Photomicrograph of a urine filtration membrane, 4× objective.
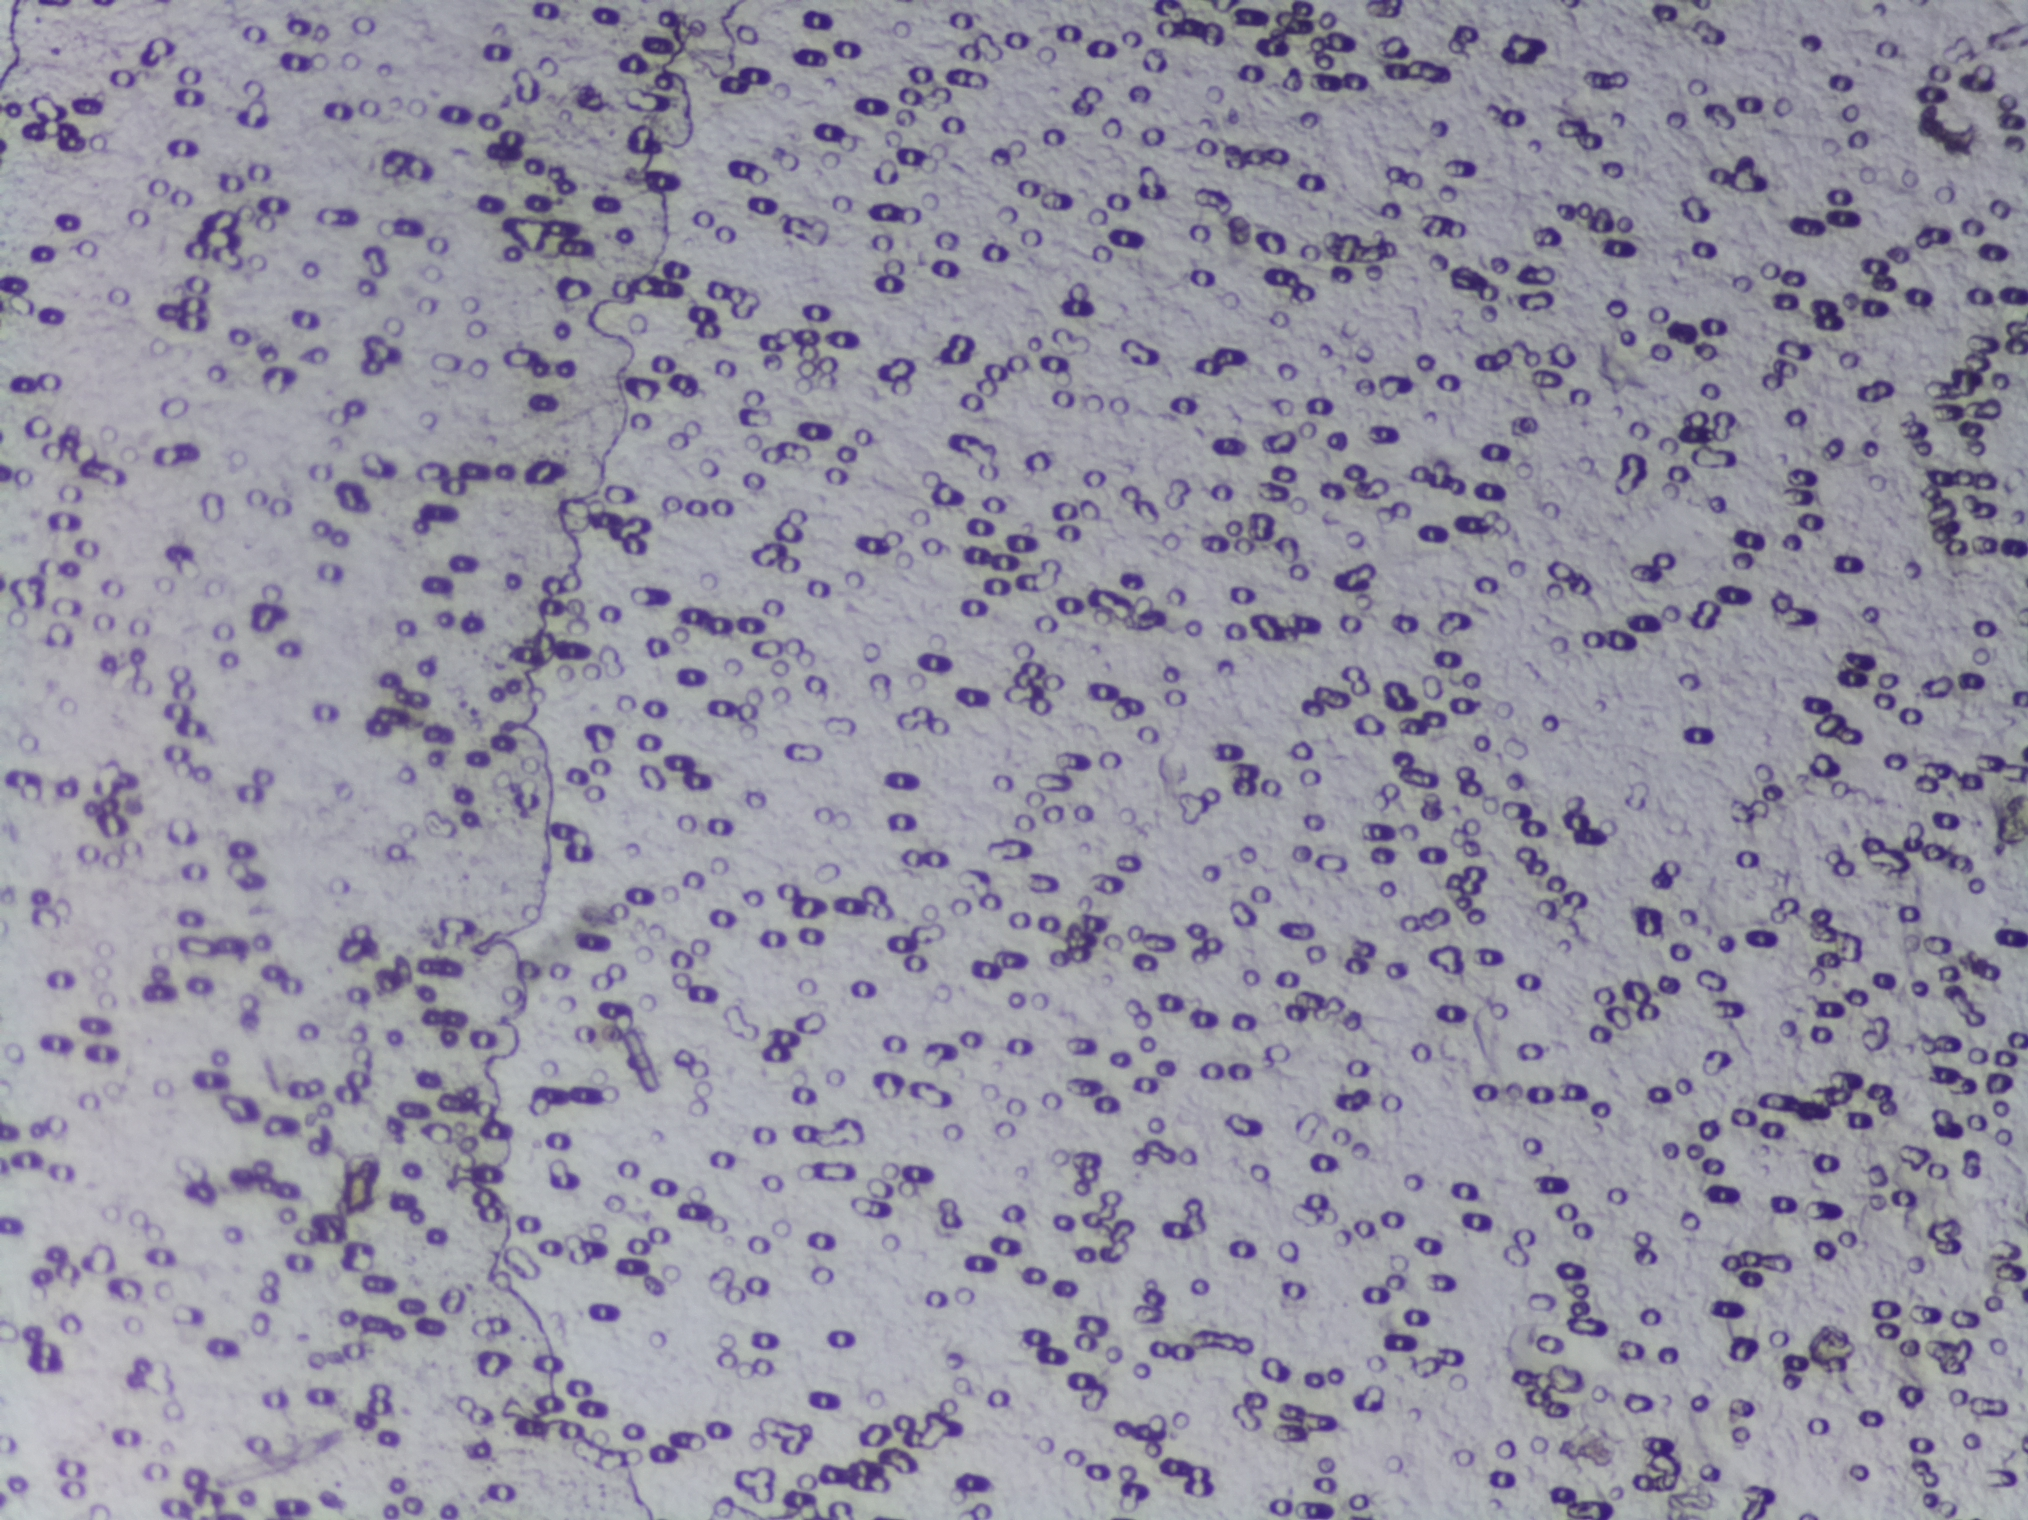
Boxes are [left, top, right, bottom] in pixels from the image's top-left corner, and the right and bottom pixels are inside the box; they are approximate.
The expert annotation outlines no Schistosoma egg in this image.